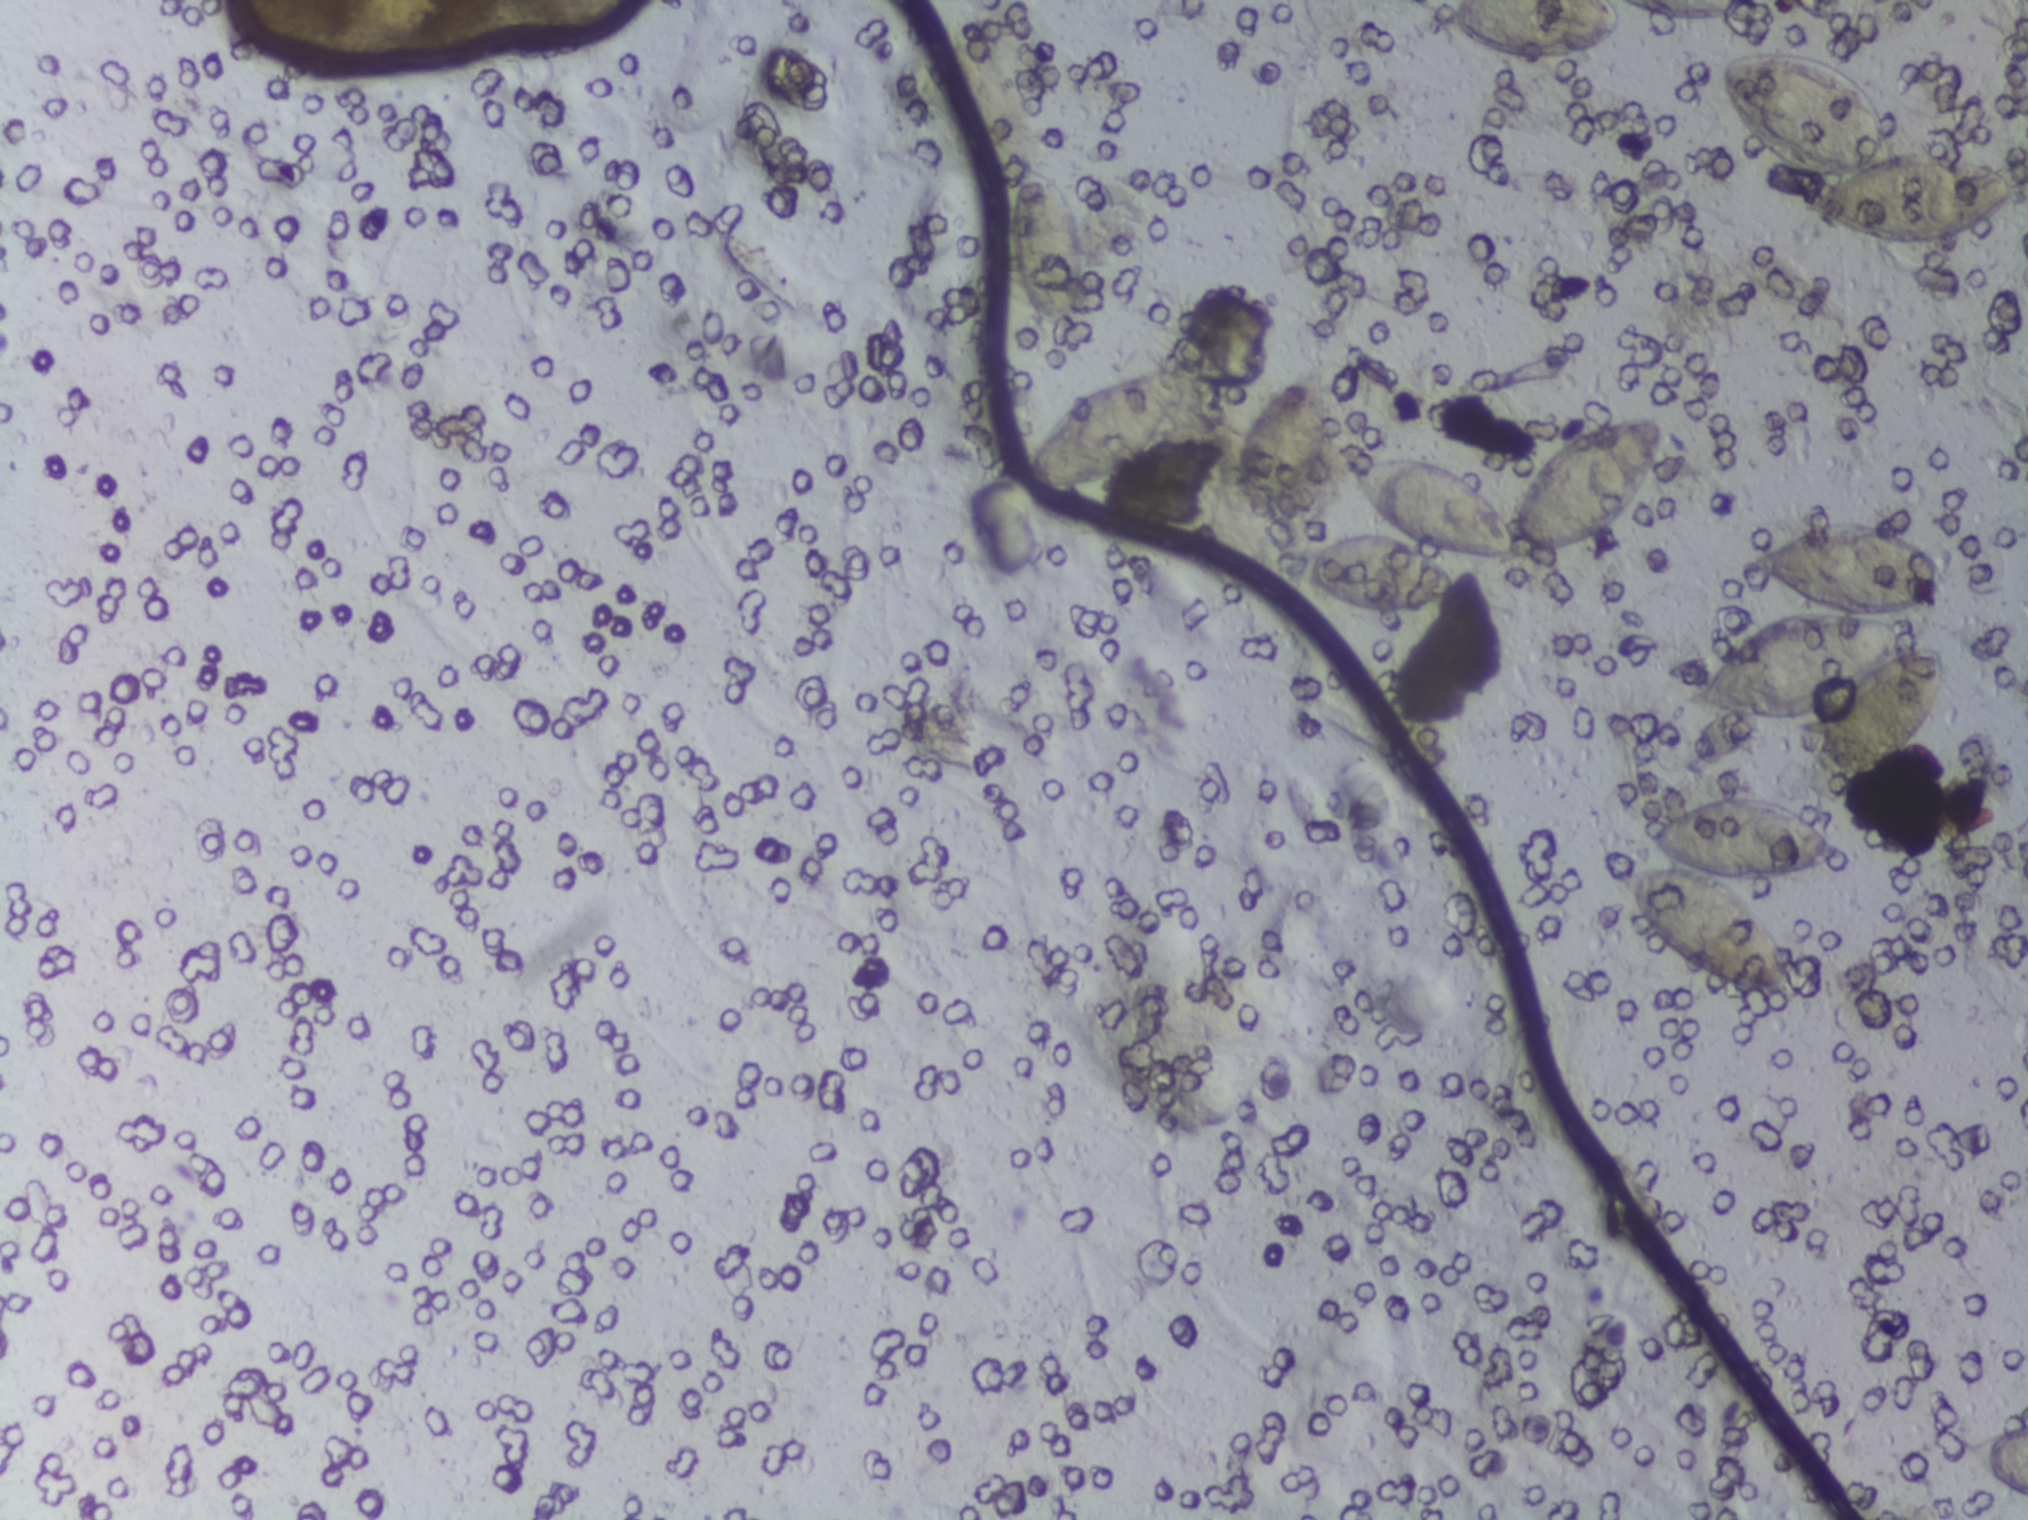
Urine filtration membrane under a 4× objective, photographed by an automated digital microscope.
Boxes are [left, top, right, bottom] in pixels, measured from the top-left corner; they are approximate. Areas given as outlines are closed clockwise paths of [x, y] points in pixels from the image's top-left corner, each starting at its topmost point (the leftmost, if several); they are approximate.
Findings: eight areas outlined as Schistosoma eggs. Locations: box [1002, 153, 1086, 340]; box [1020, 359, 1191, 492]; box [1233, 368, 1328, 521]; outline [1635, 413], [1663, 417], [1665, 438], [1632, 509], [1611, 528], [1563, 549], [1521, 553], [1503, 563], [1442, 560], [1458, 582], [1454, 600], [1443, 606], [1410, 618], [1368, 619], [1294, 597], [1268, 580], [1267, 570], [1298, 551], [1352, 531], [1387, 531], [1352, 489], [1345, 462], [1359, 455], [1423, 454], [1453, 462], [1483, 485], [1509, 520], [1546, 447], [1575, 427]; box [1441, 0, 1621, 57] (reaching the top edge of the frame); box [1614, 793, 1846, 1000]; box [1685, 515, 1948, 803]; box [1717, 55, 2023, 242]. Eggs that touch can end up inside the same outlined area. A marked egg may occasionally be S. mansoni rather than S. haematobium.